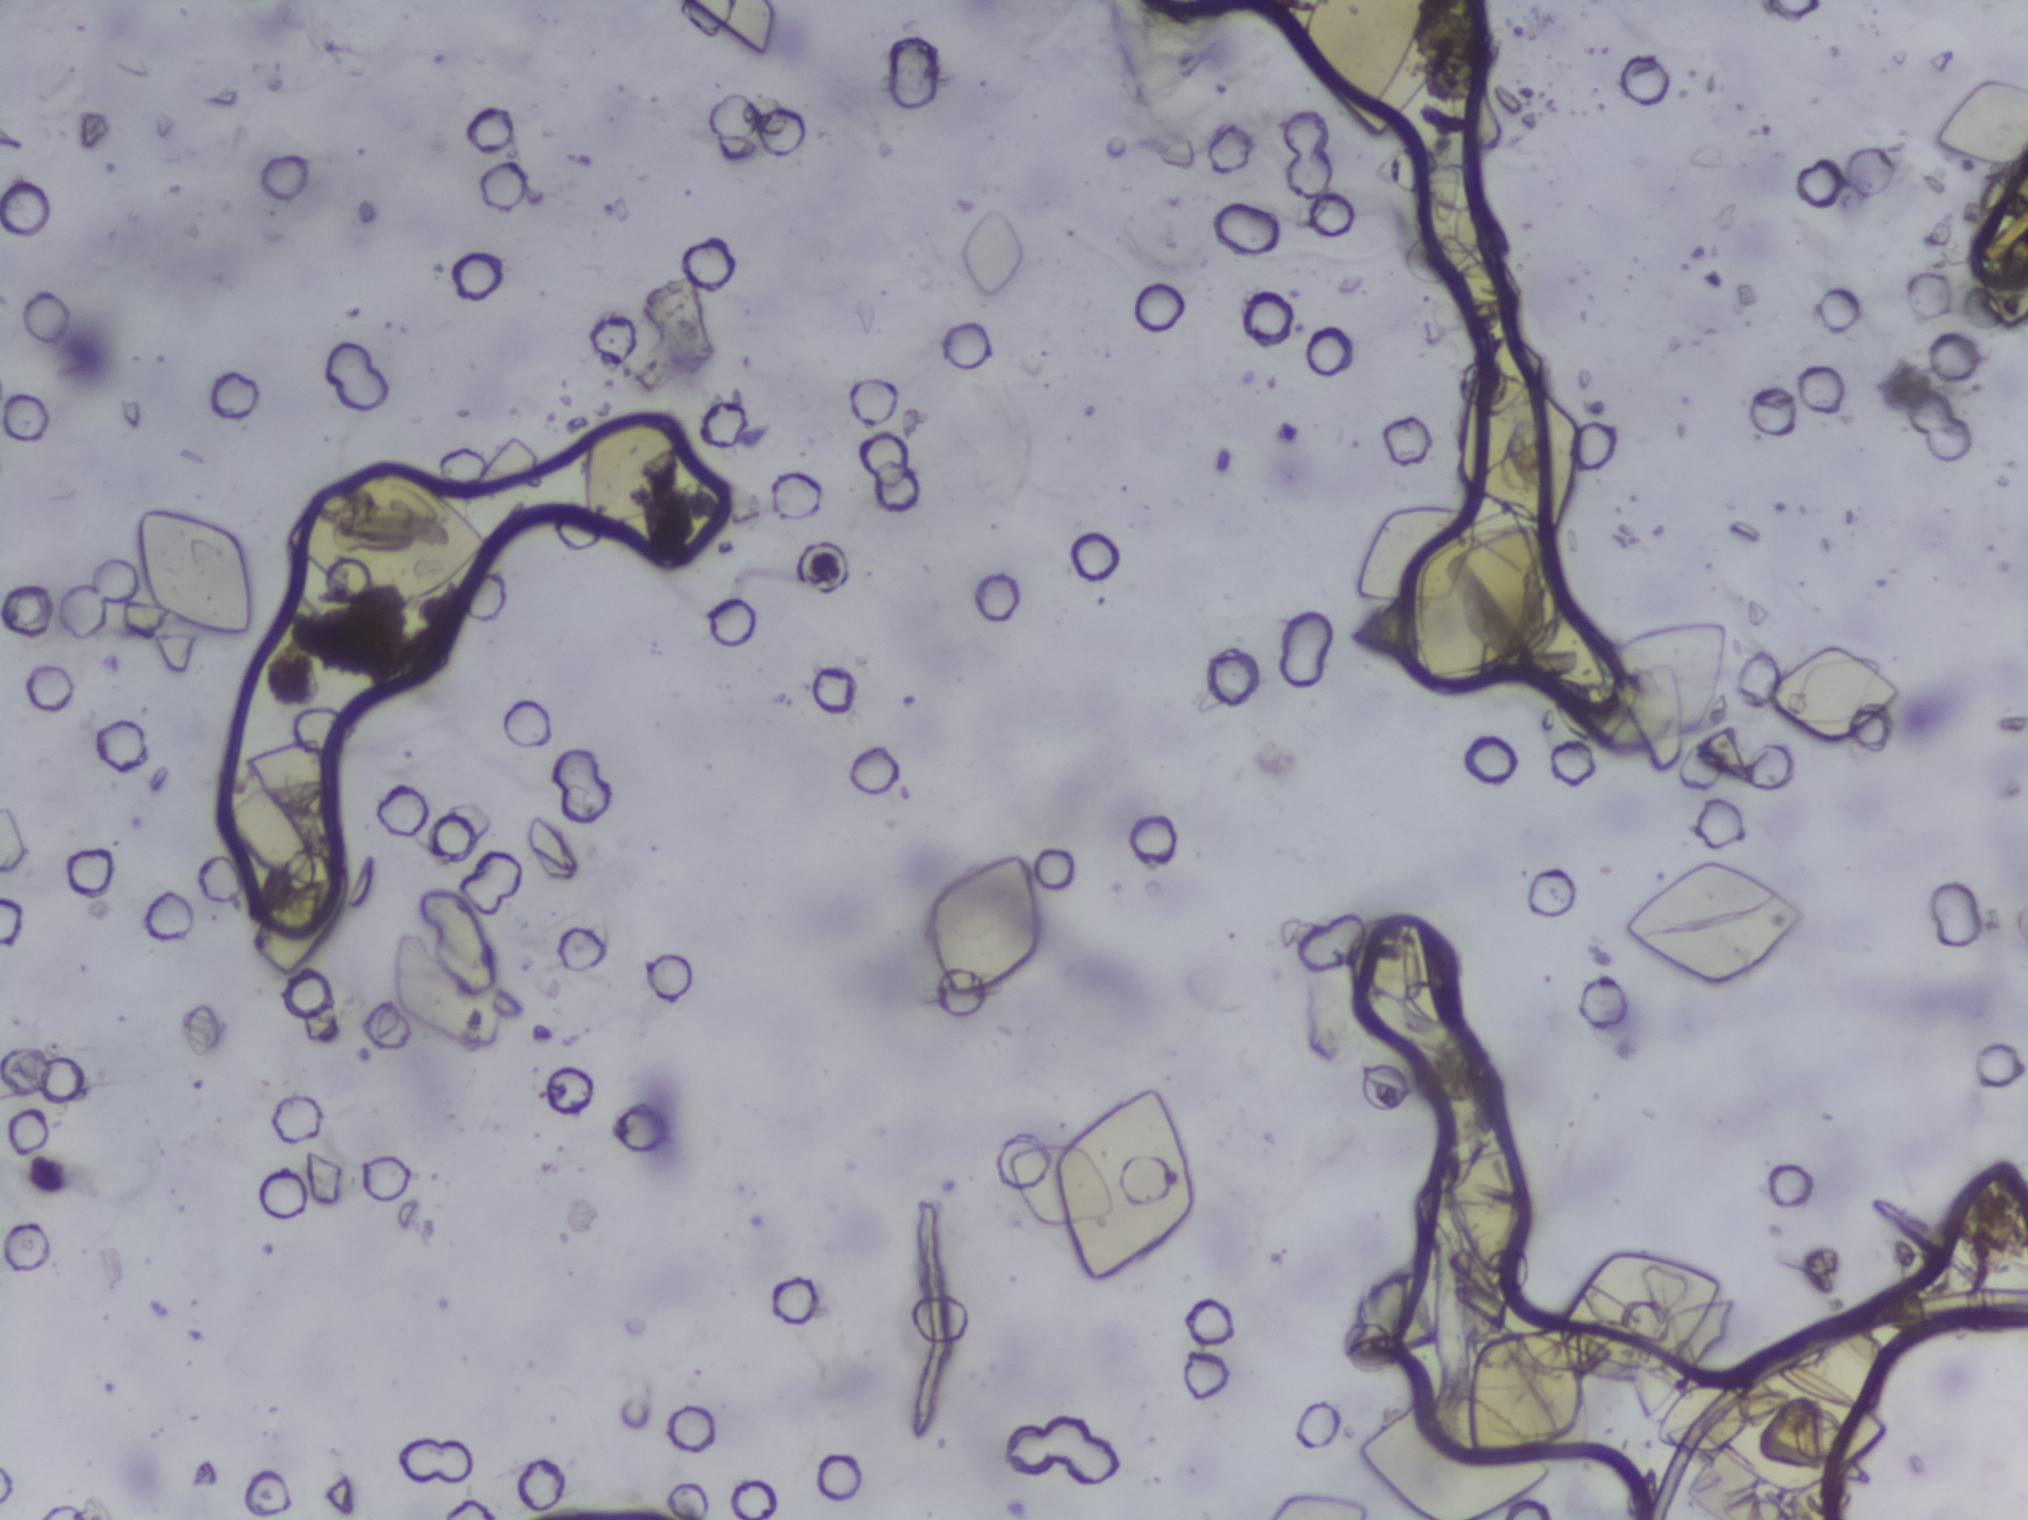
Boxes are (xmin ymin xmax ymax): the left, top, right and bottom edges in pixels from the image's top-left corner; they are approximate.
The expert annotation outlines no Schistosoma egg in this image.
Photomicrograph of a urine filtration membrane, 4× objective. Field of view: about 1.5 mm wide and 1.1 mm high.